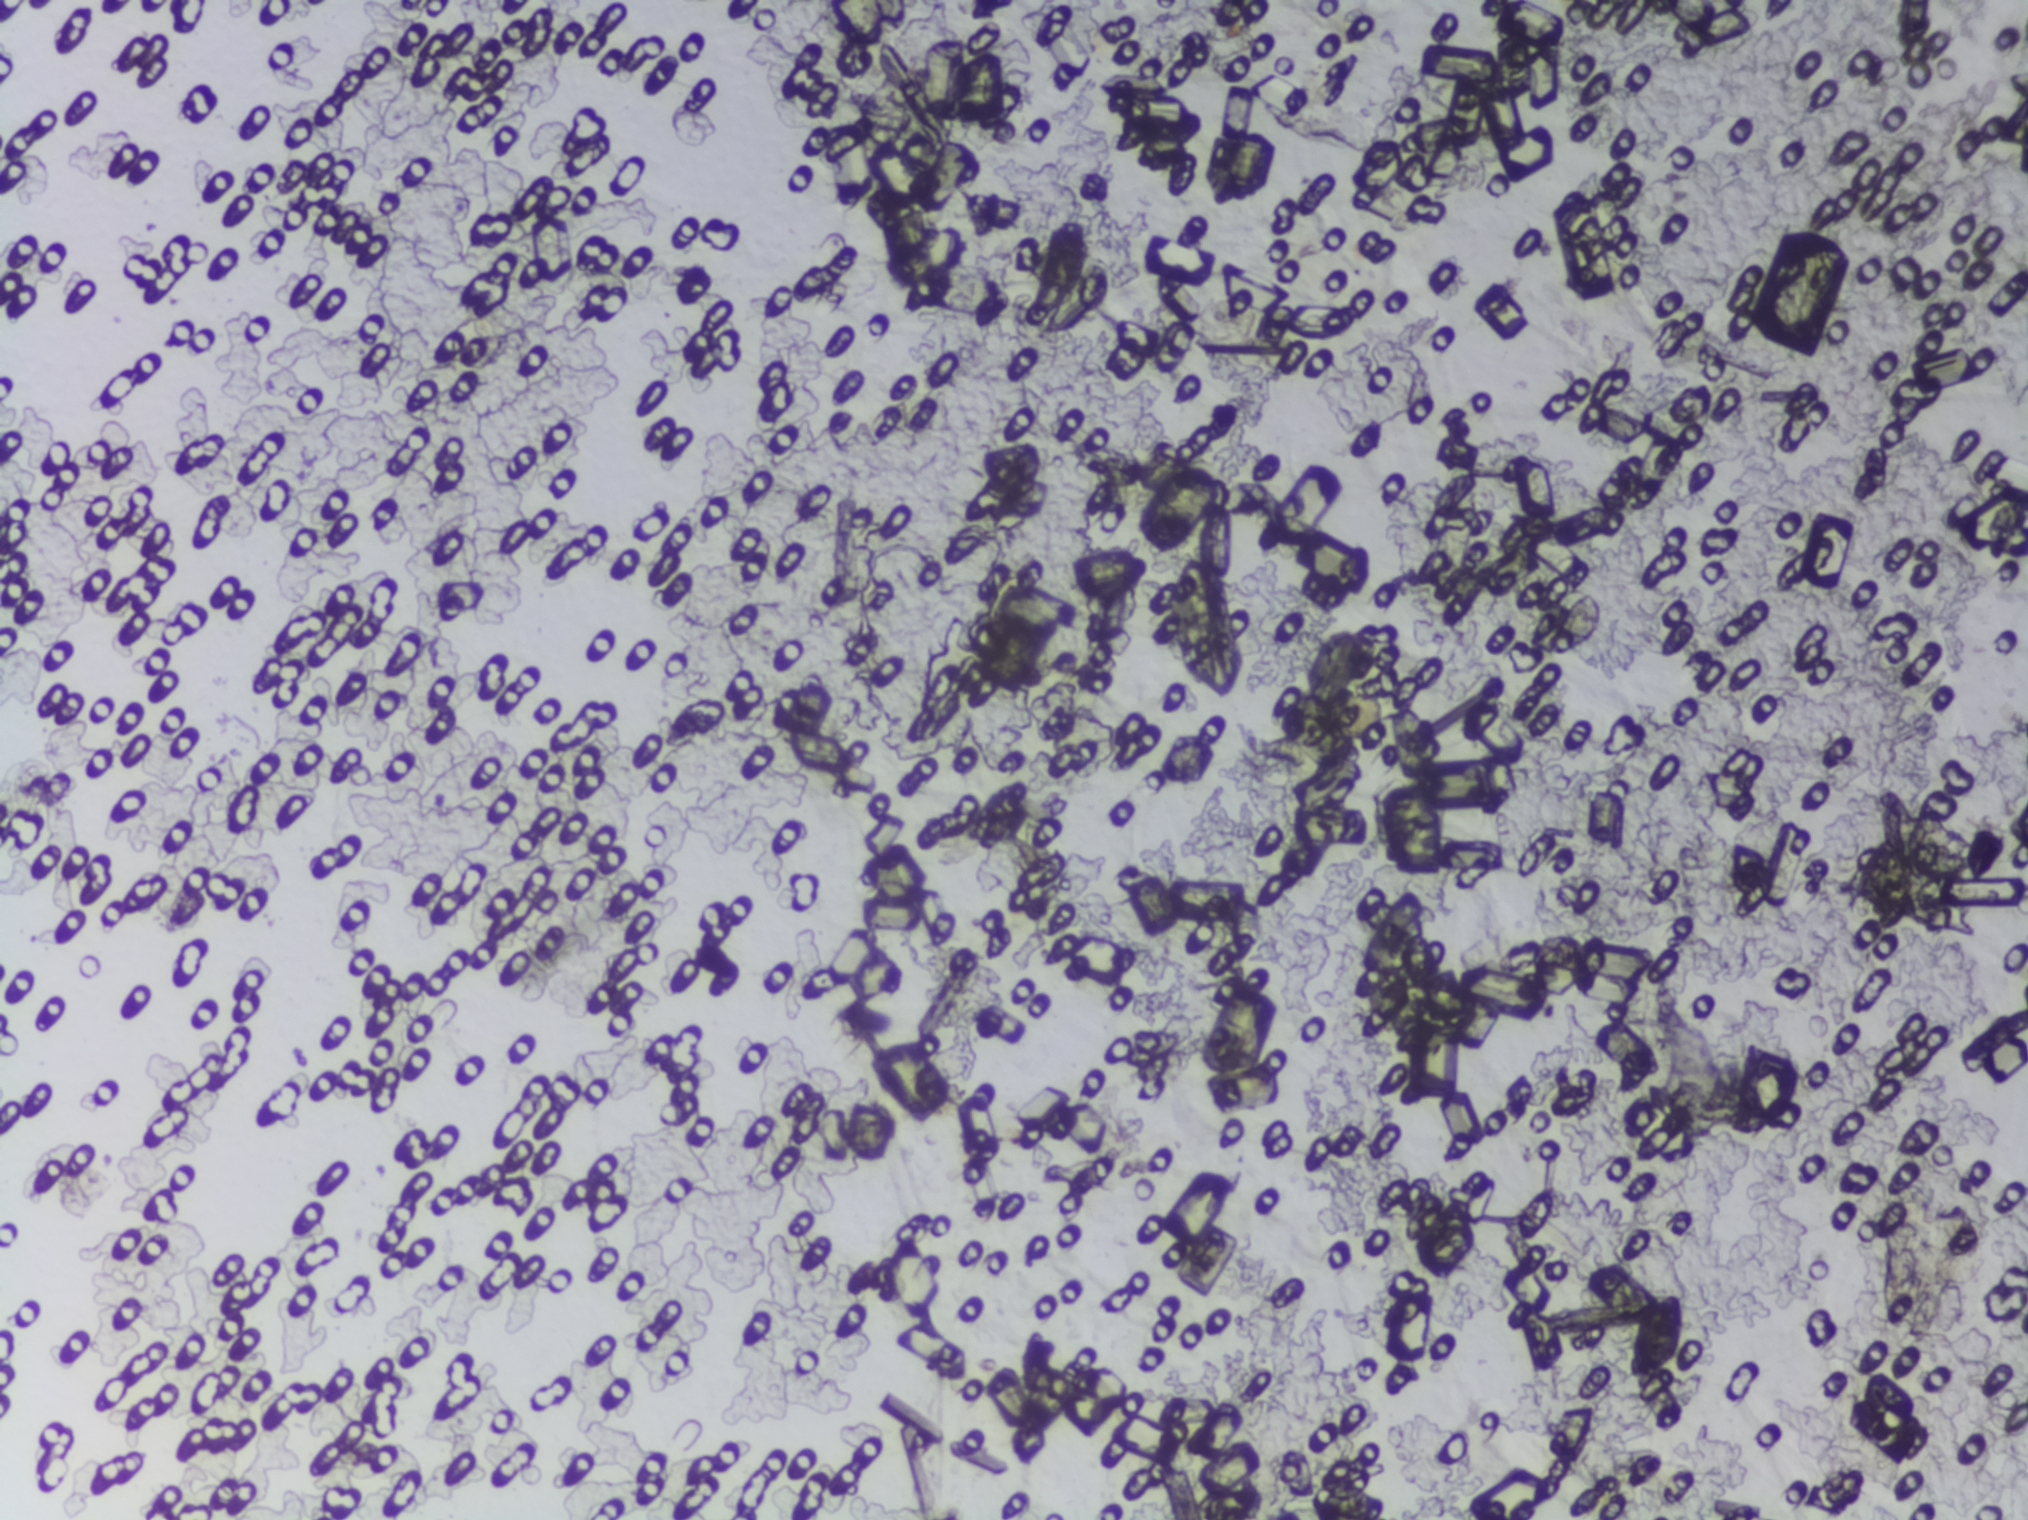
Photograph from an automated digital microscope: urine filter membrane, 4× objective. Field of view: about 1.5 mm wide and 1.1 mm high.
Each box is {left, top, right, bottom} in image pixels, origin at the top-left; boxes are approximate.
One area of this image is outlined as Schistosoma eggs: {1166, 553, 1243, 701}. Eggs that touch can end up inside the same outlined area.